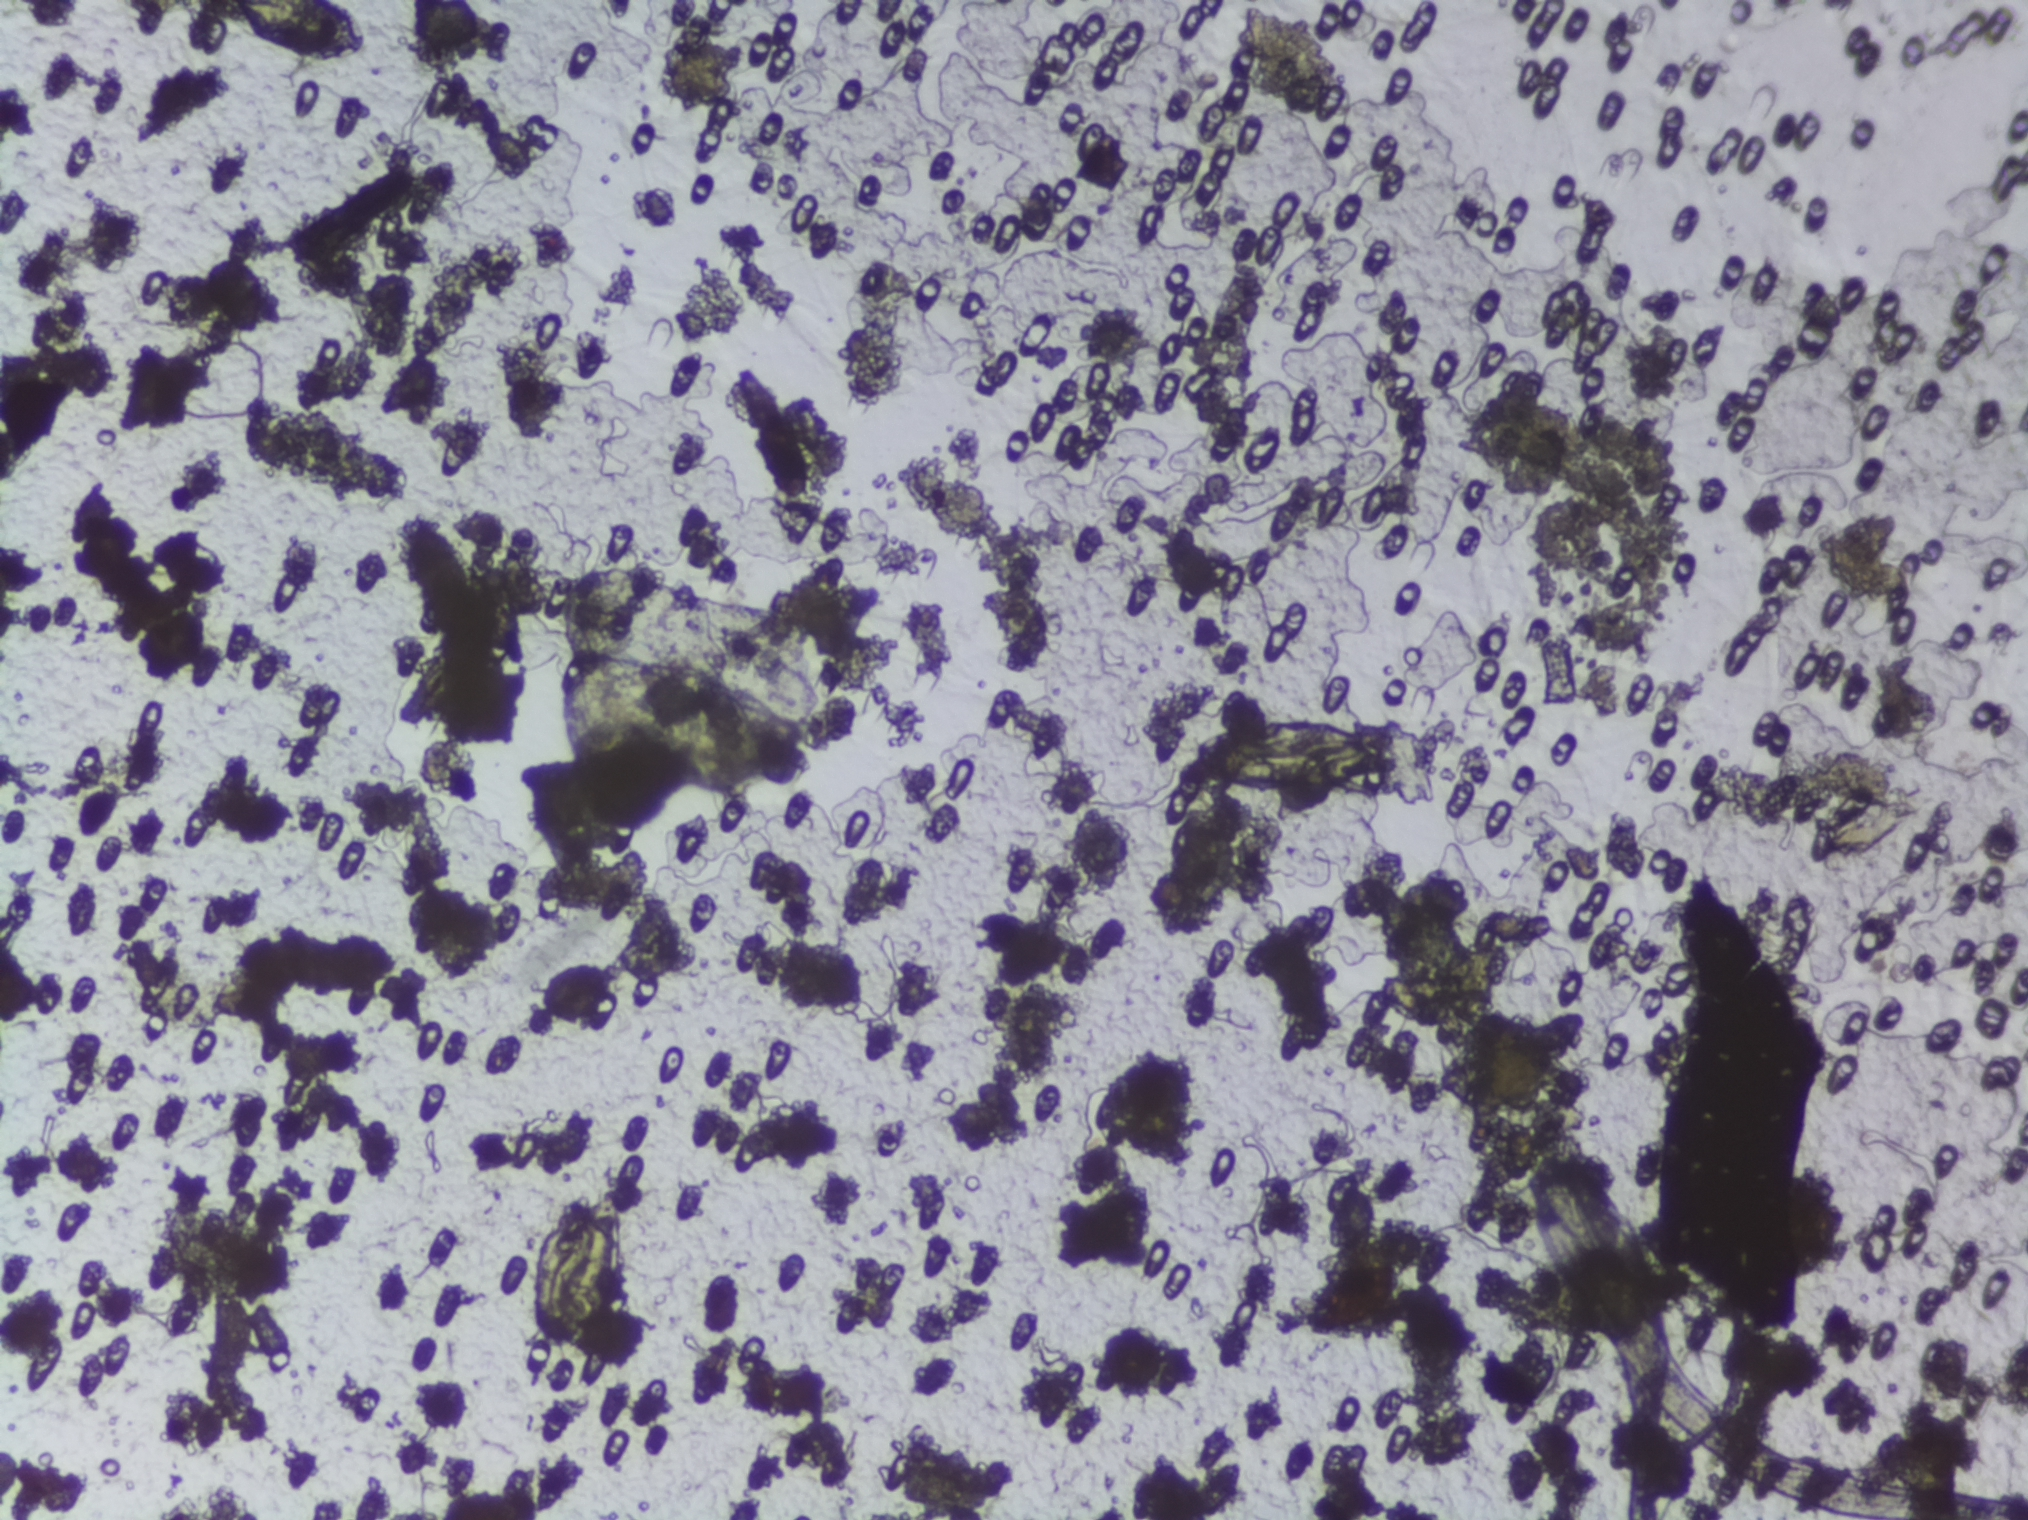
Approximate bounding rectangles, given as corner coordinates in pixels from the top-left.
Three areas of this image are outlined as Schistosoma eggs, from left to right: (x1=228, y1=0, x2=368, y2=61) (reaching the top edge of the frame); (x1=530, y1=1190, x2=625, y2=1348); (x1=1187, y1=715, x2=1401, y2=793). The marked pixels themselves, not the boxes around them, cover about 1.0% of the image. An outlined area can hold more than one egg.
Urine filter membrane photographed through a 4× microscope objective. Field of view: about 1.5 mm wide and 1.1 mm high.